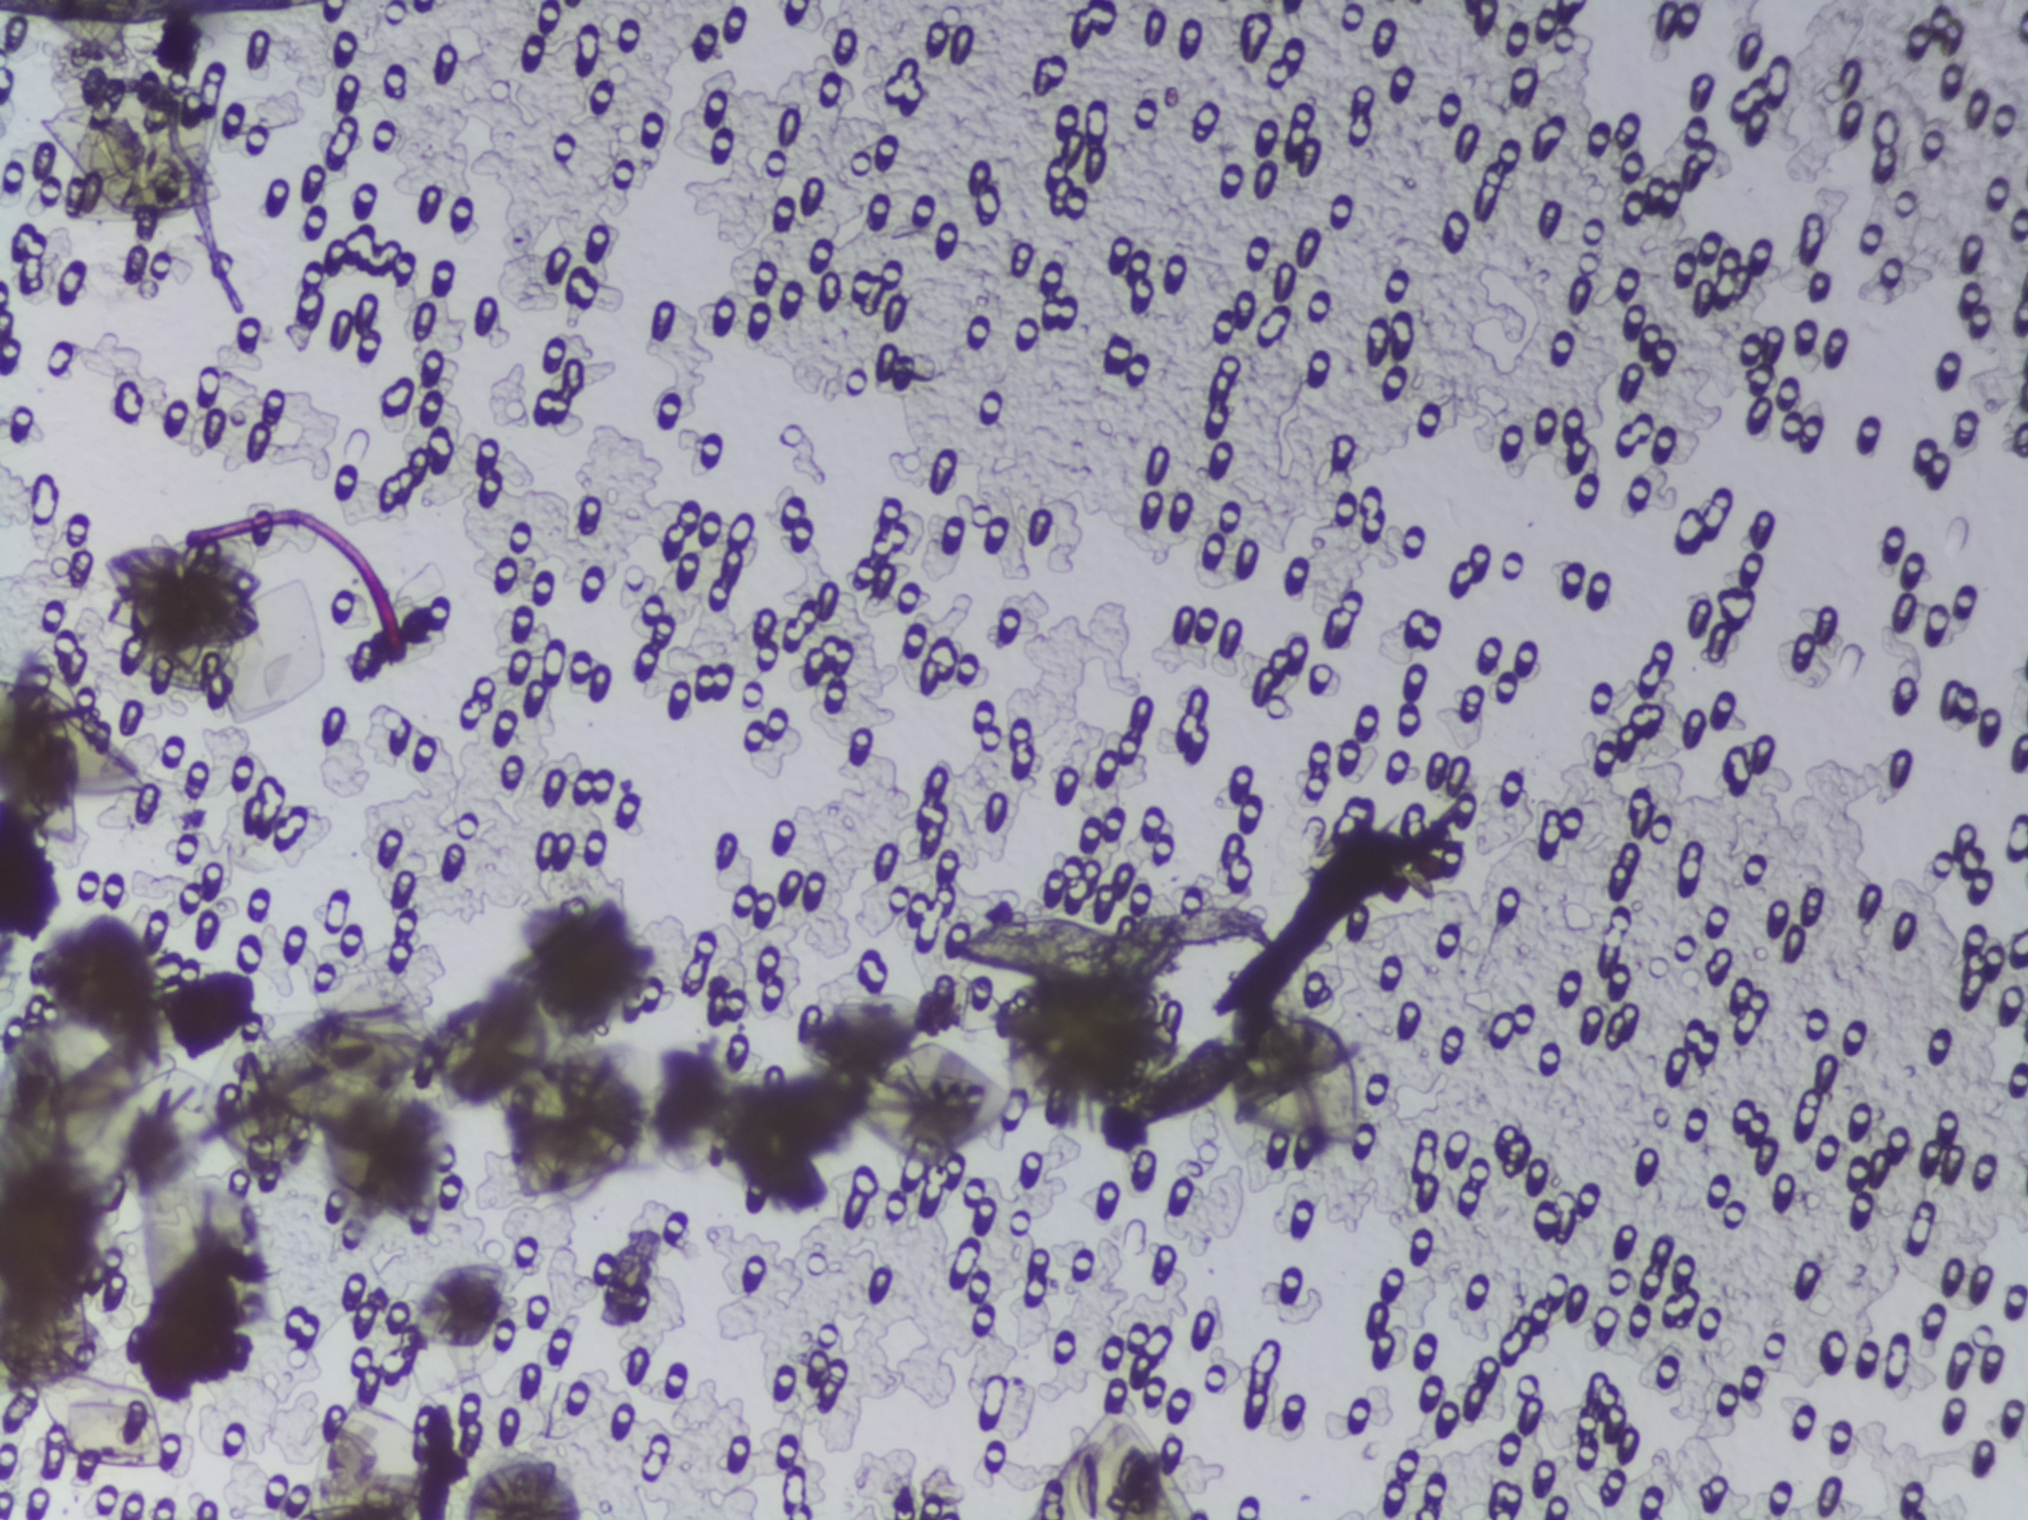
Urine filter membrane photographed through a 4× microscope objective. The image covers about 1.5 × 1.1 mm of the membrane.
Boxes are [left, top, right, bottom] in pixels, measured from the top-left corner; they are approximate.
Schistosoma eggs are outlined in the expert annotation at [99, 540, 267, 647] and [948, 910, 1182, 996]. Marked pixels, not the boxes around them: about 0.9% of the image. Eggs that touch can end up inside the same outlined area.